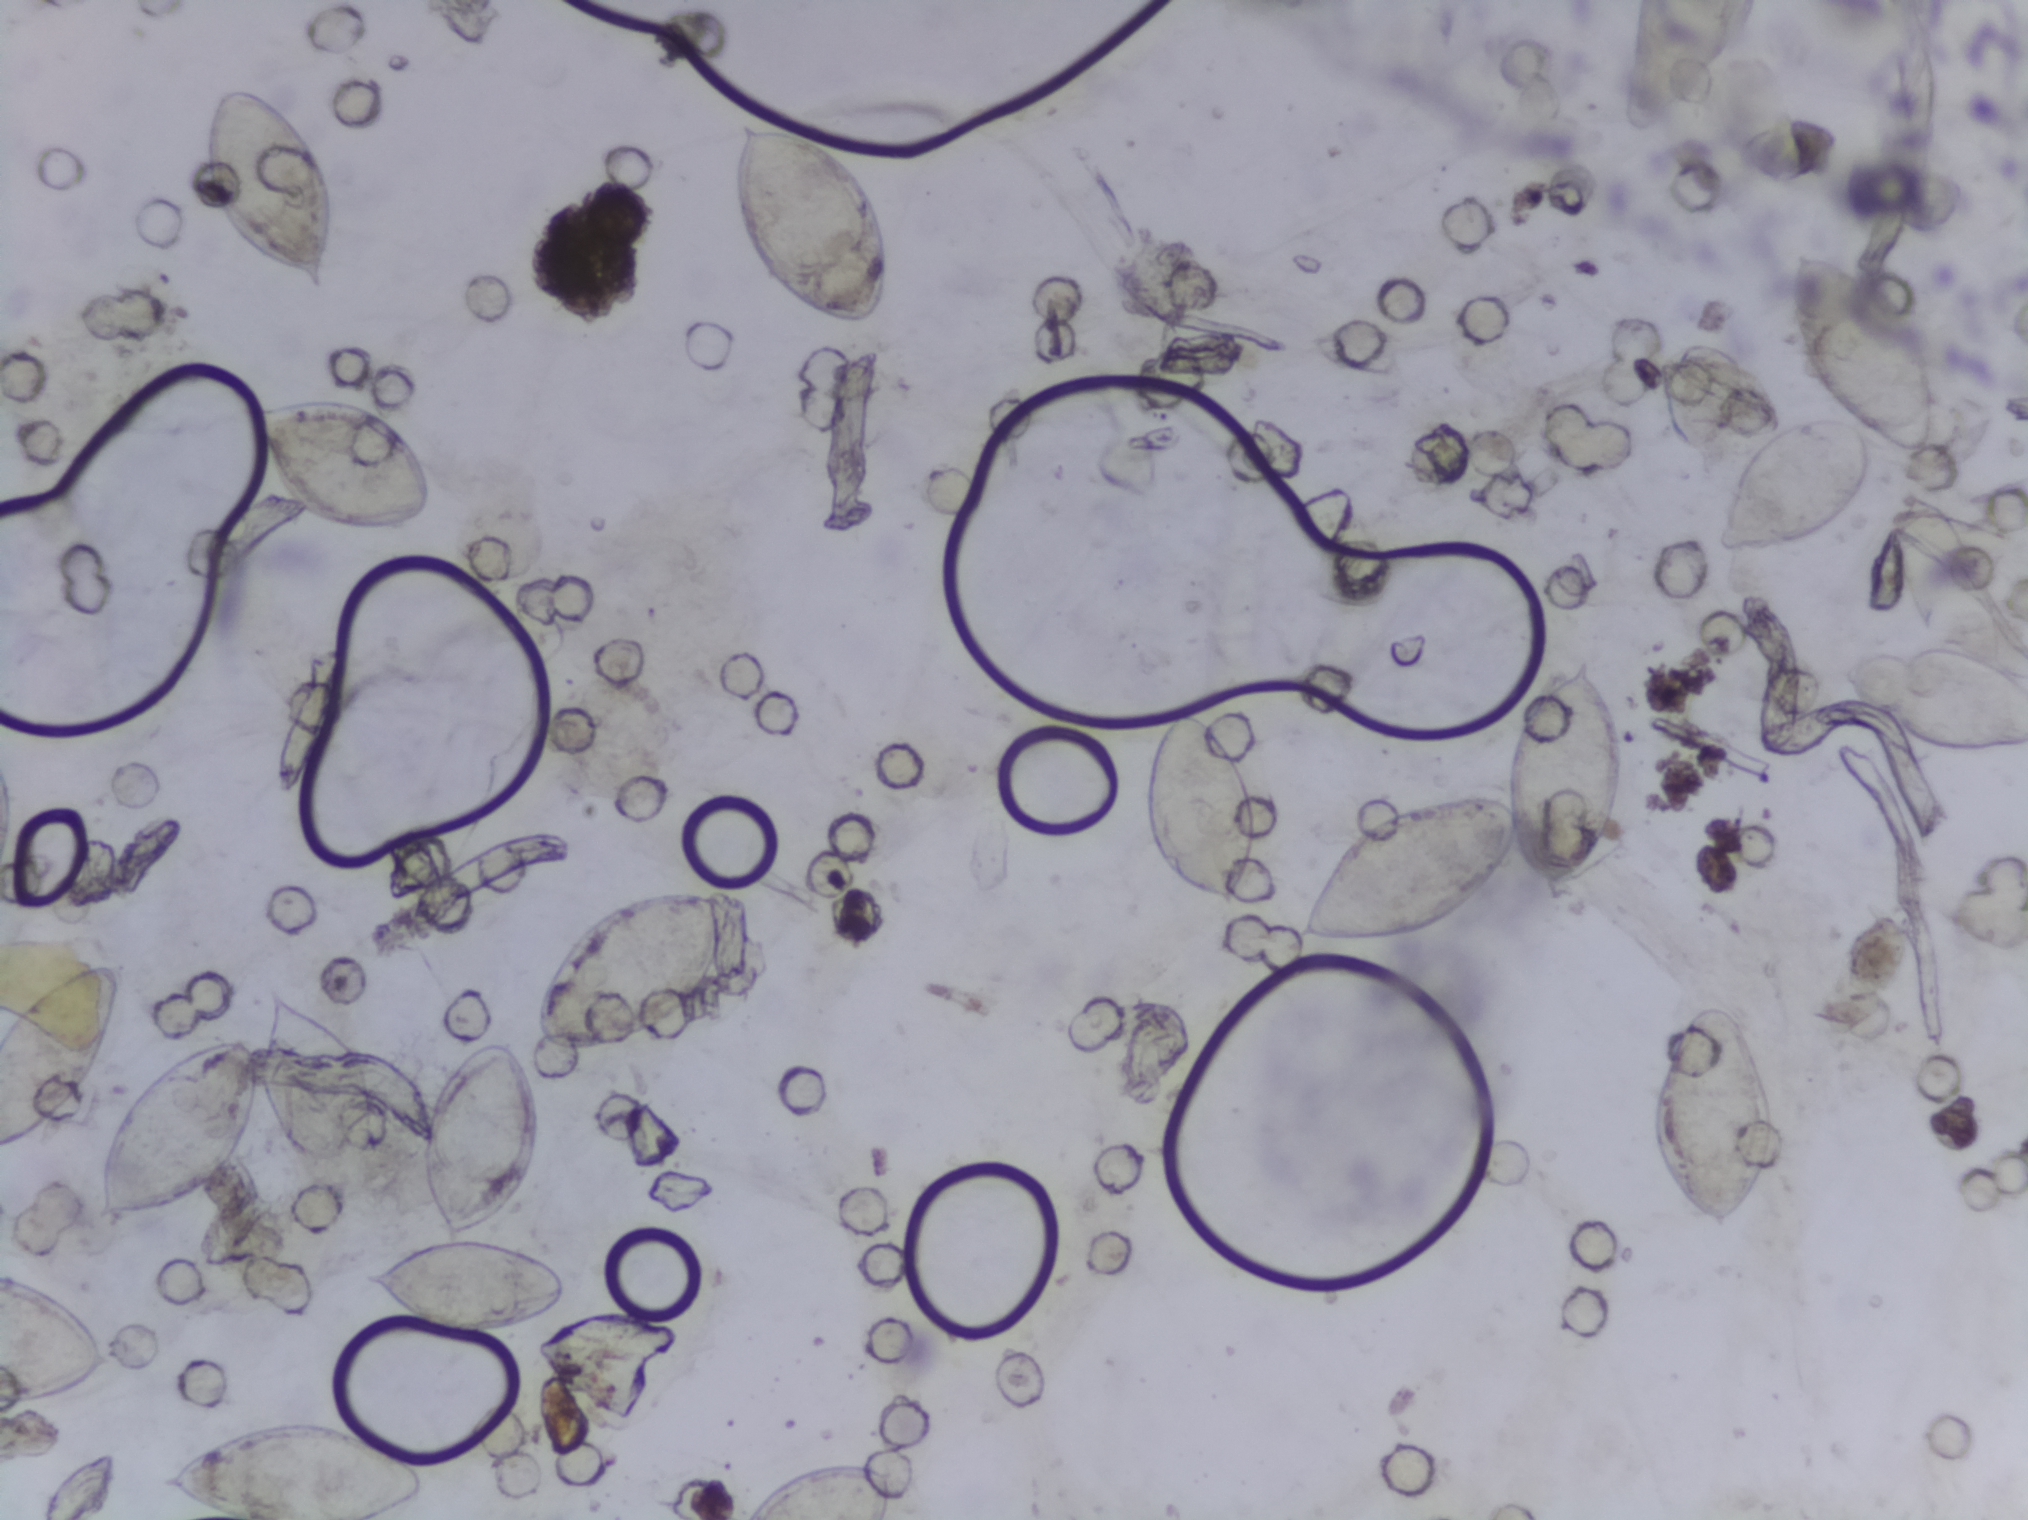
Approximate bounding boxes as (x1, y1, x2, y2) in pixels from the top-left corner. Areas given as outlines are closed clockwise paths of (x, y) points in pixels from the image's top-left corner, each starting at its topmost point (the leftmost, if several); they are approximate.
Areas outlined as Schistosoma eggs: box (0, 961, 126, 1156) (reaching the left edge of the frame); box (0, 1267, 118, 1412) (reaching the left edge of the frame); box (97, 983, 378, 1228); box (149, 1413, 447, 1519) (reaching the bottom edge of the frame); box (198, 80, 339, 304); box (236, 391, 441, 540); box (351, 1038, 573, 1342); box (533, 888, 726, 1054); box (722, 114, 893, 334); box (743, 1458, 896, 1519) (reaching the bottom edge of the frame); box (1142, 708, 1258, 910); outline (1582, 654), (1609, 682), (1622, 731), (1622, 780), (1612, 825), (1569, 888), (1542, 894), (1527, 887), (1512, 855), (1484, 896), (1418, 937), (1290, 939), (1303, 905), (1357, 828), (1426, 802), (1504, 797), (1501, 747), (1511, 720); box (1617, 0, 1755, 136) (reaching the top edge of the frame); box (1650, 999, 1780, 1238); box (1713, 244, 1937, 562); box (1835, 630, 2027, 759) (reaching the right edge of the frame). A single outlined area may contain several eggs.
Photograph from an automated digital microscope: urine filter membrane, 4× objective.